Urine filter membrane photographed through a 4× microscope objective. Field of view: about 1.5 mm wide and 1.1 mm high.
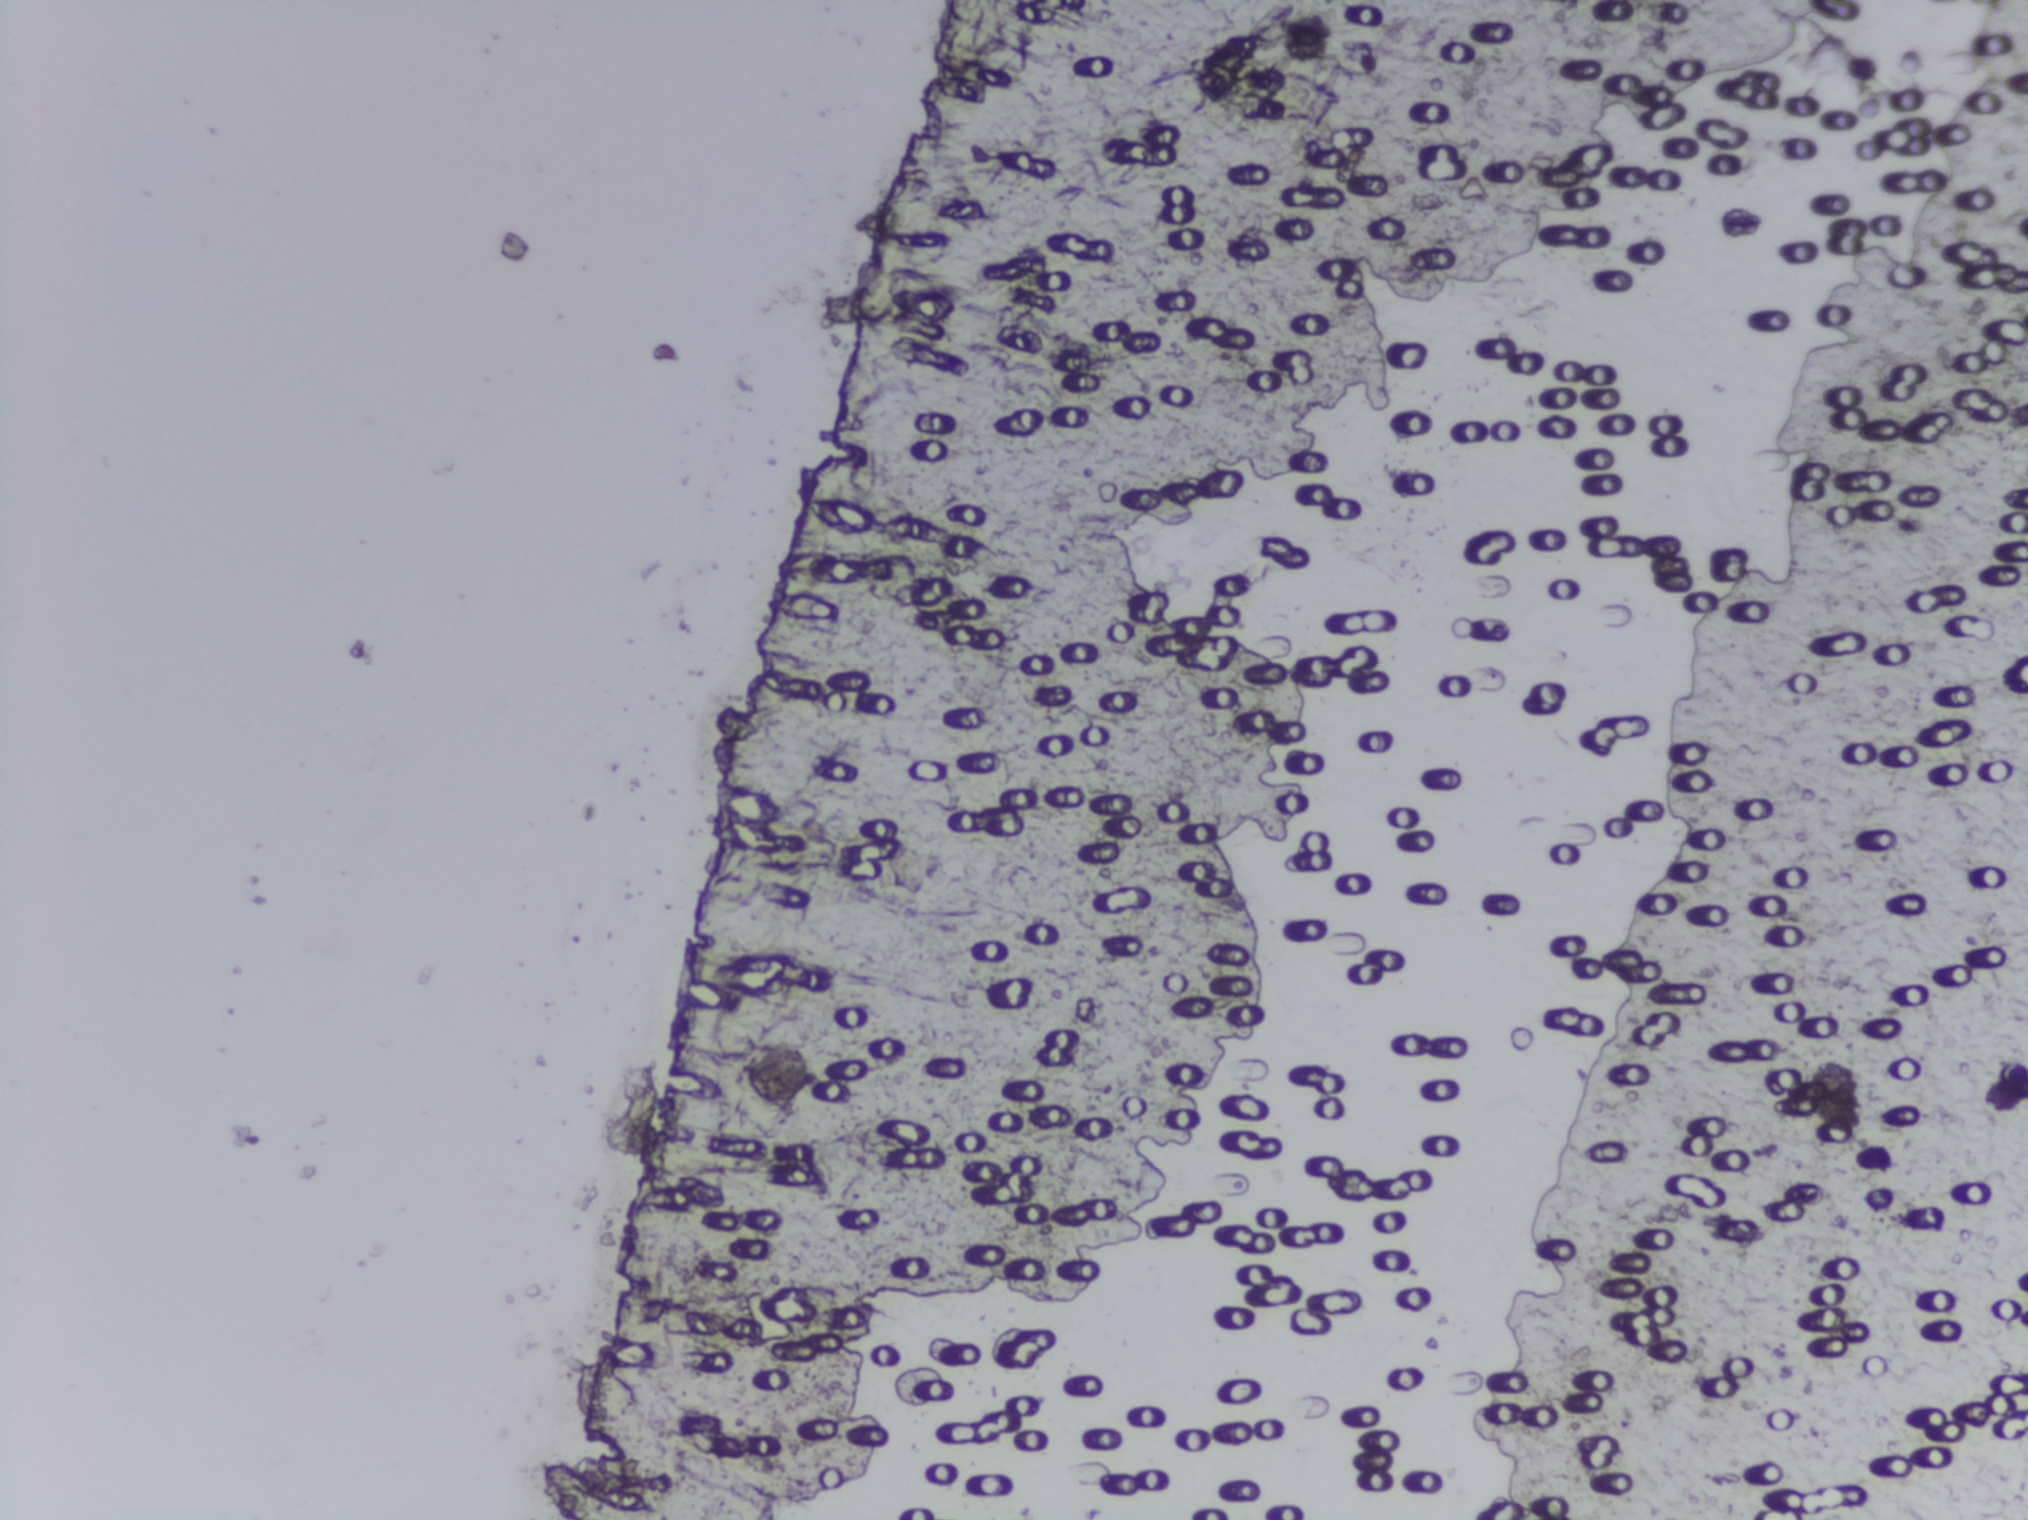
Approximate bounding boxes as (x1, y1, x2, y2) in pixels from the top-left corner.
No Schistosoma egg is outlined in this image's expert annotation.